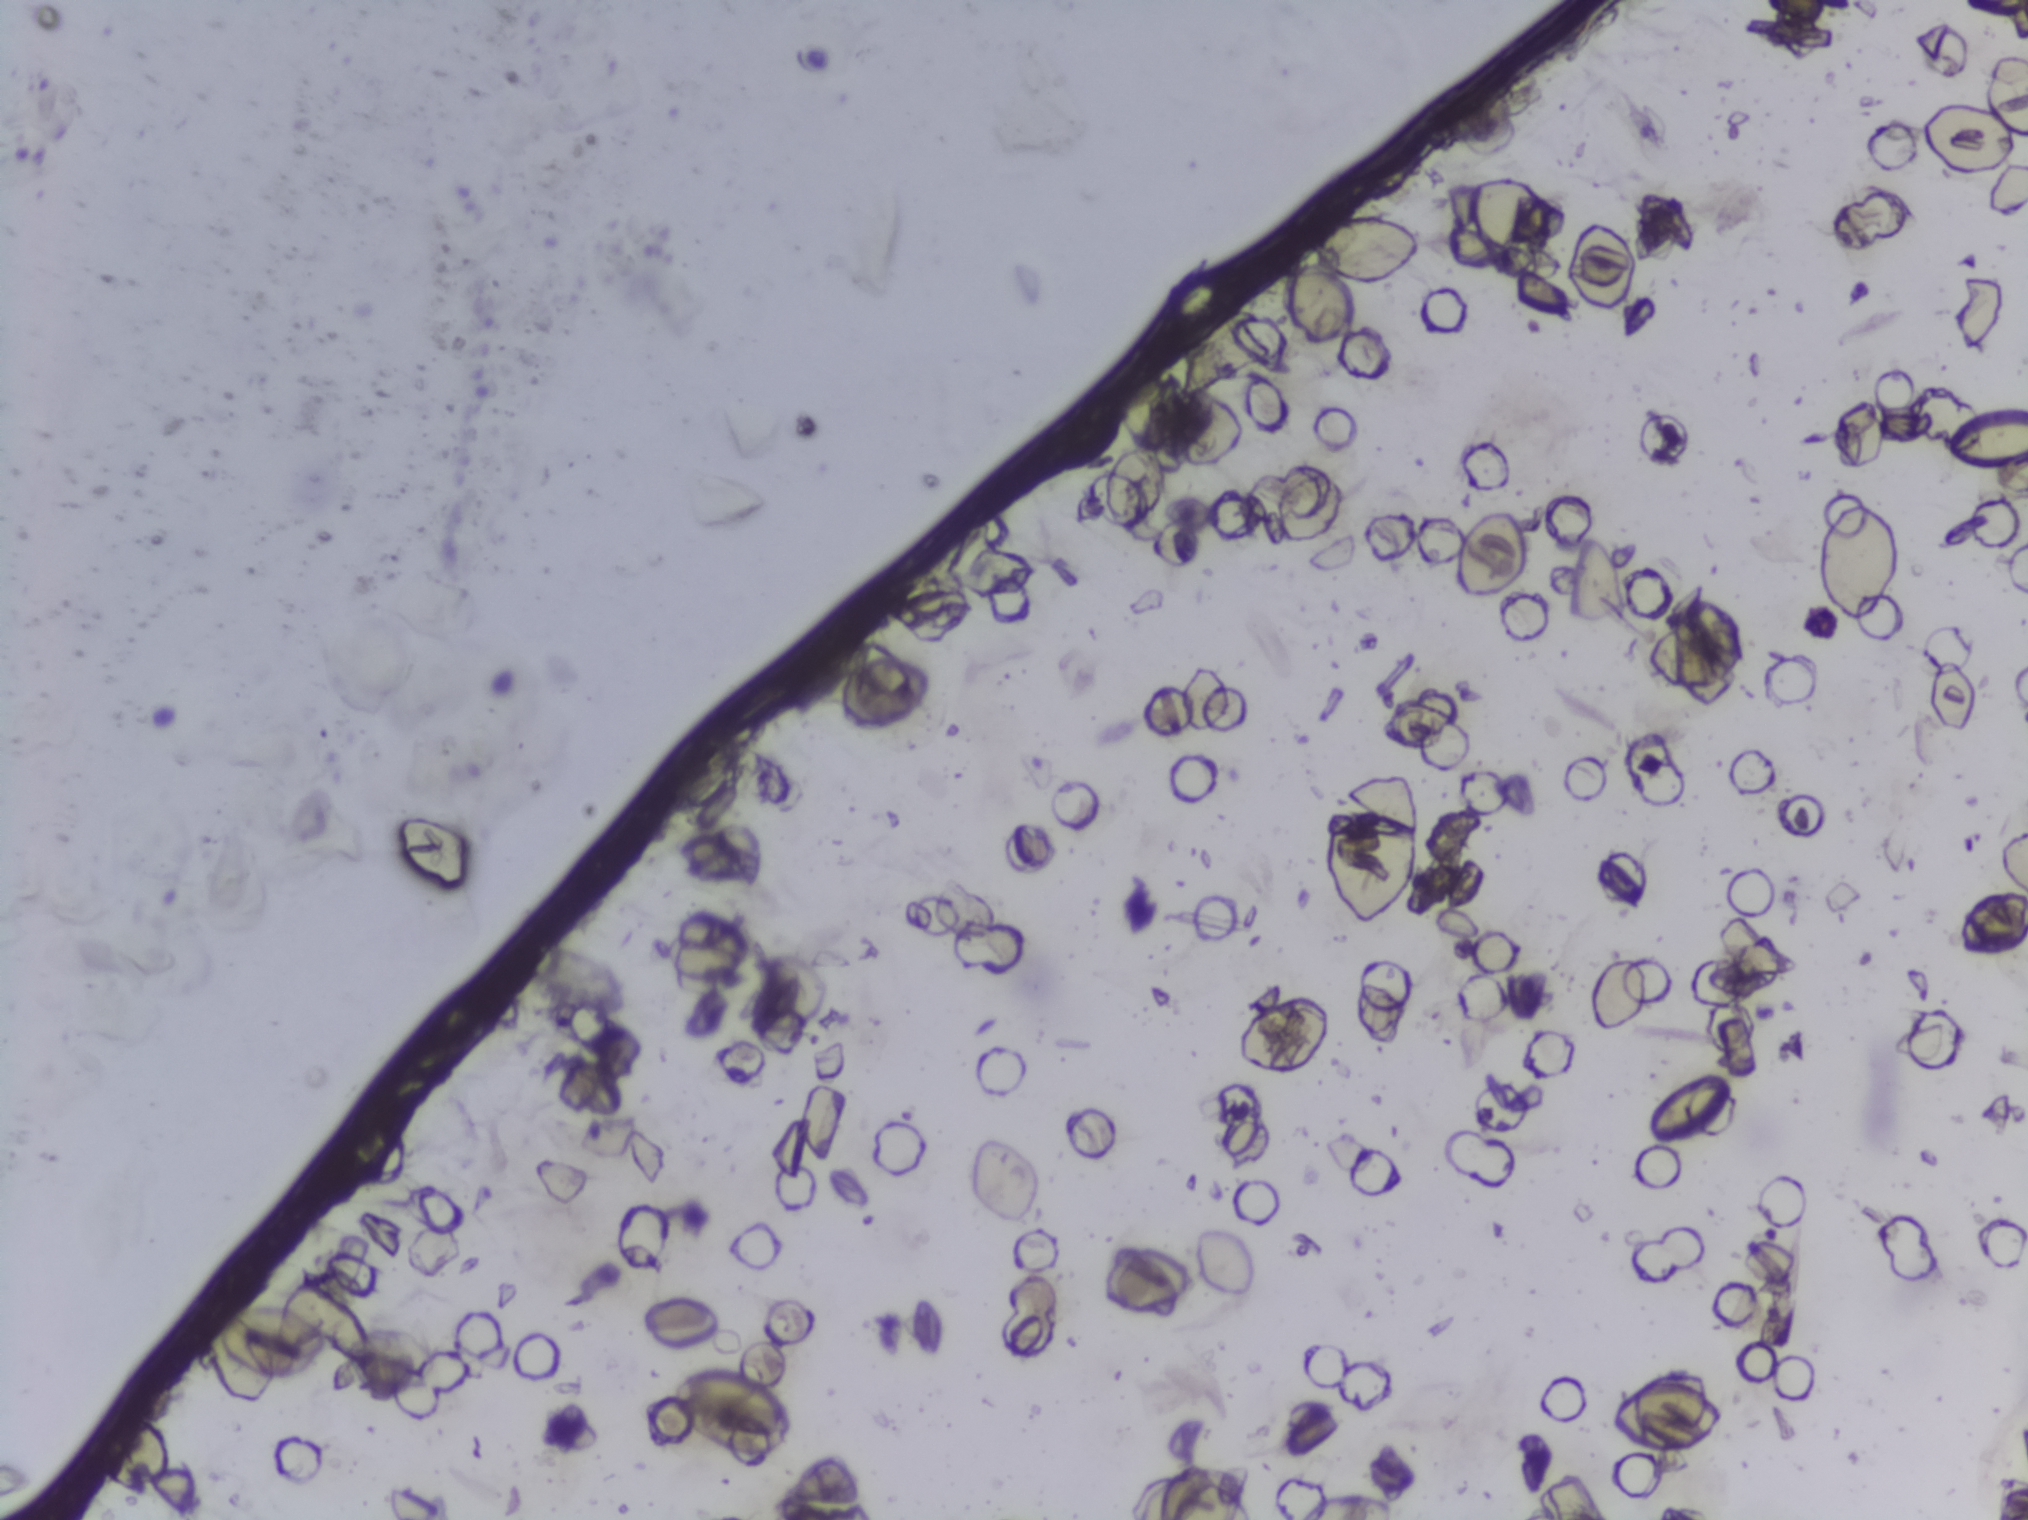
One field of view of a urine filter membrane, 4× objective, 2028 × 1520 pixels.
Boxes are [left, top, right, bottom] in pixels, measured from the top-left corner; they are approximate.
The expert annotation marks no Schistosoma egg in this field of view.